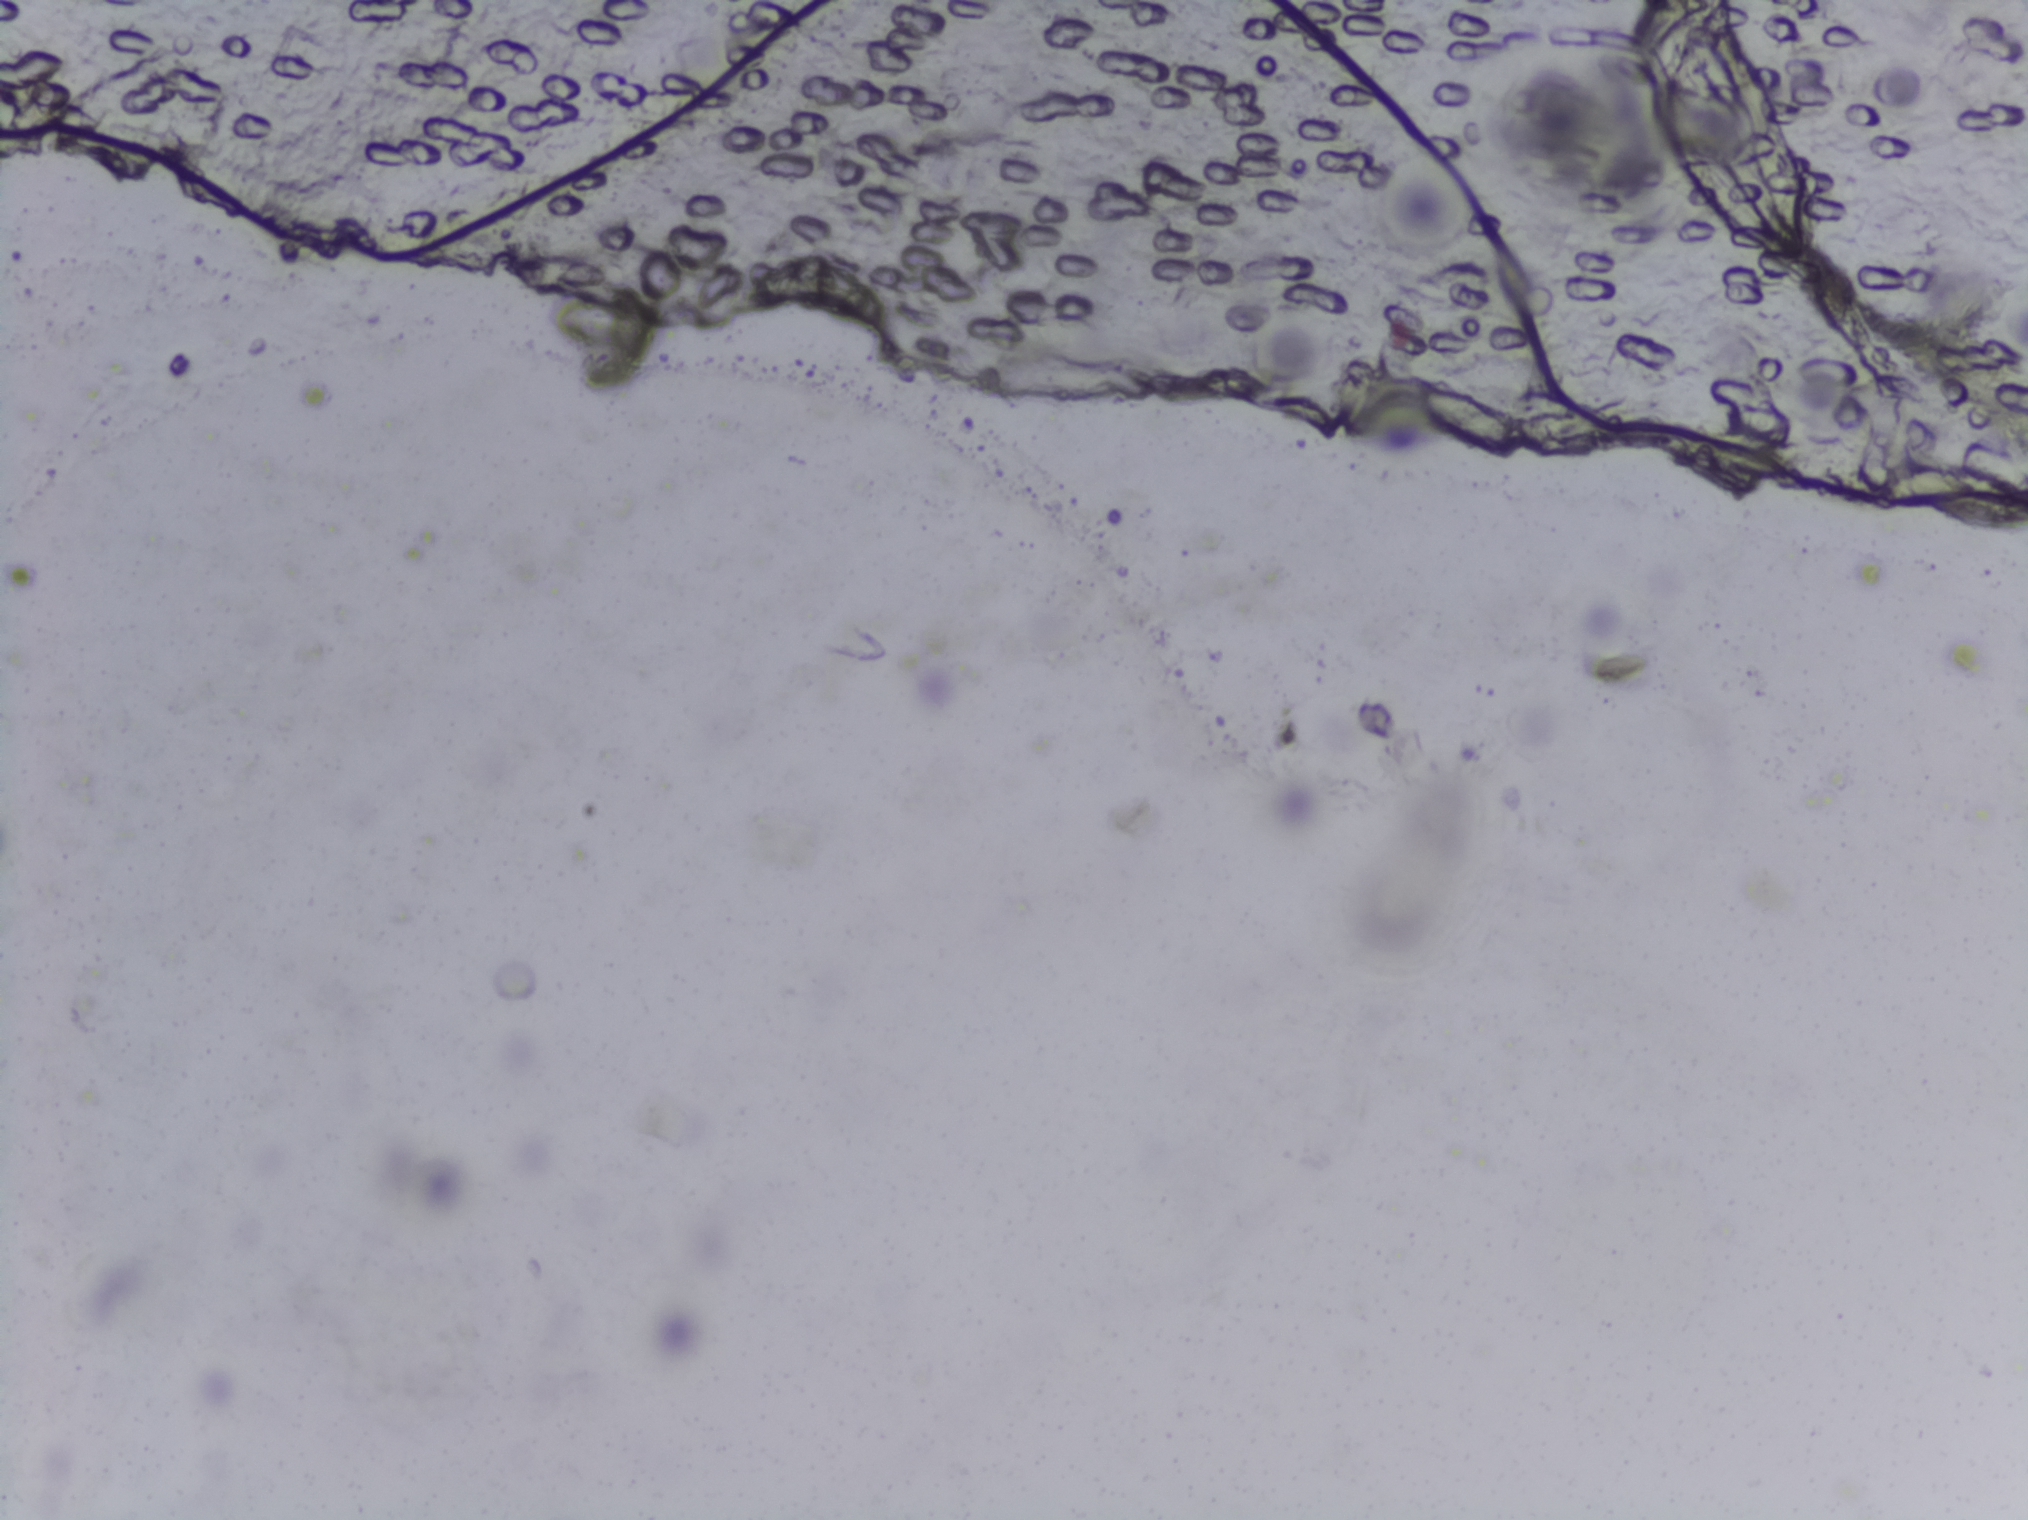
Urine filtration membrane under a 4× objective, photographed by an automated digital microscope.
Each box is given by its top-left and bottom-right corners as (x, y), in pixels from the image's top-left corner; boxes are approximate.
No area of this image was outlined as a Schistosoma egg.